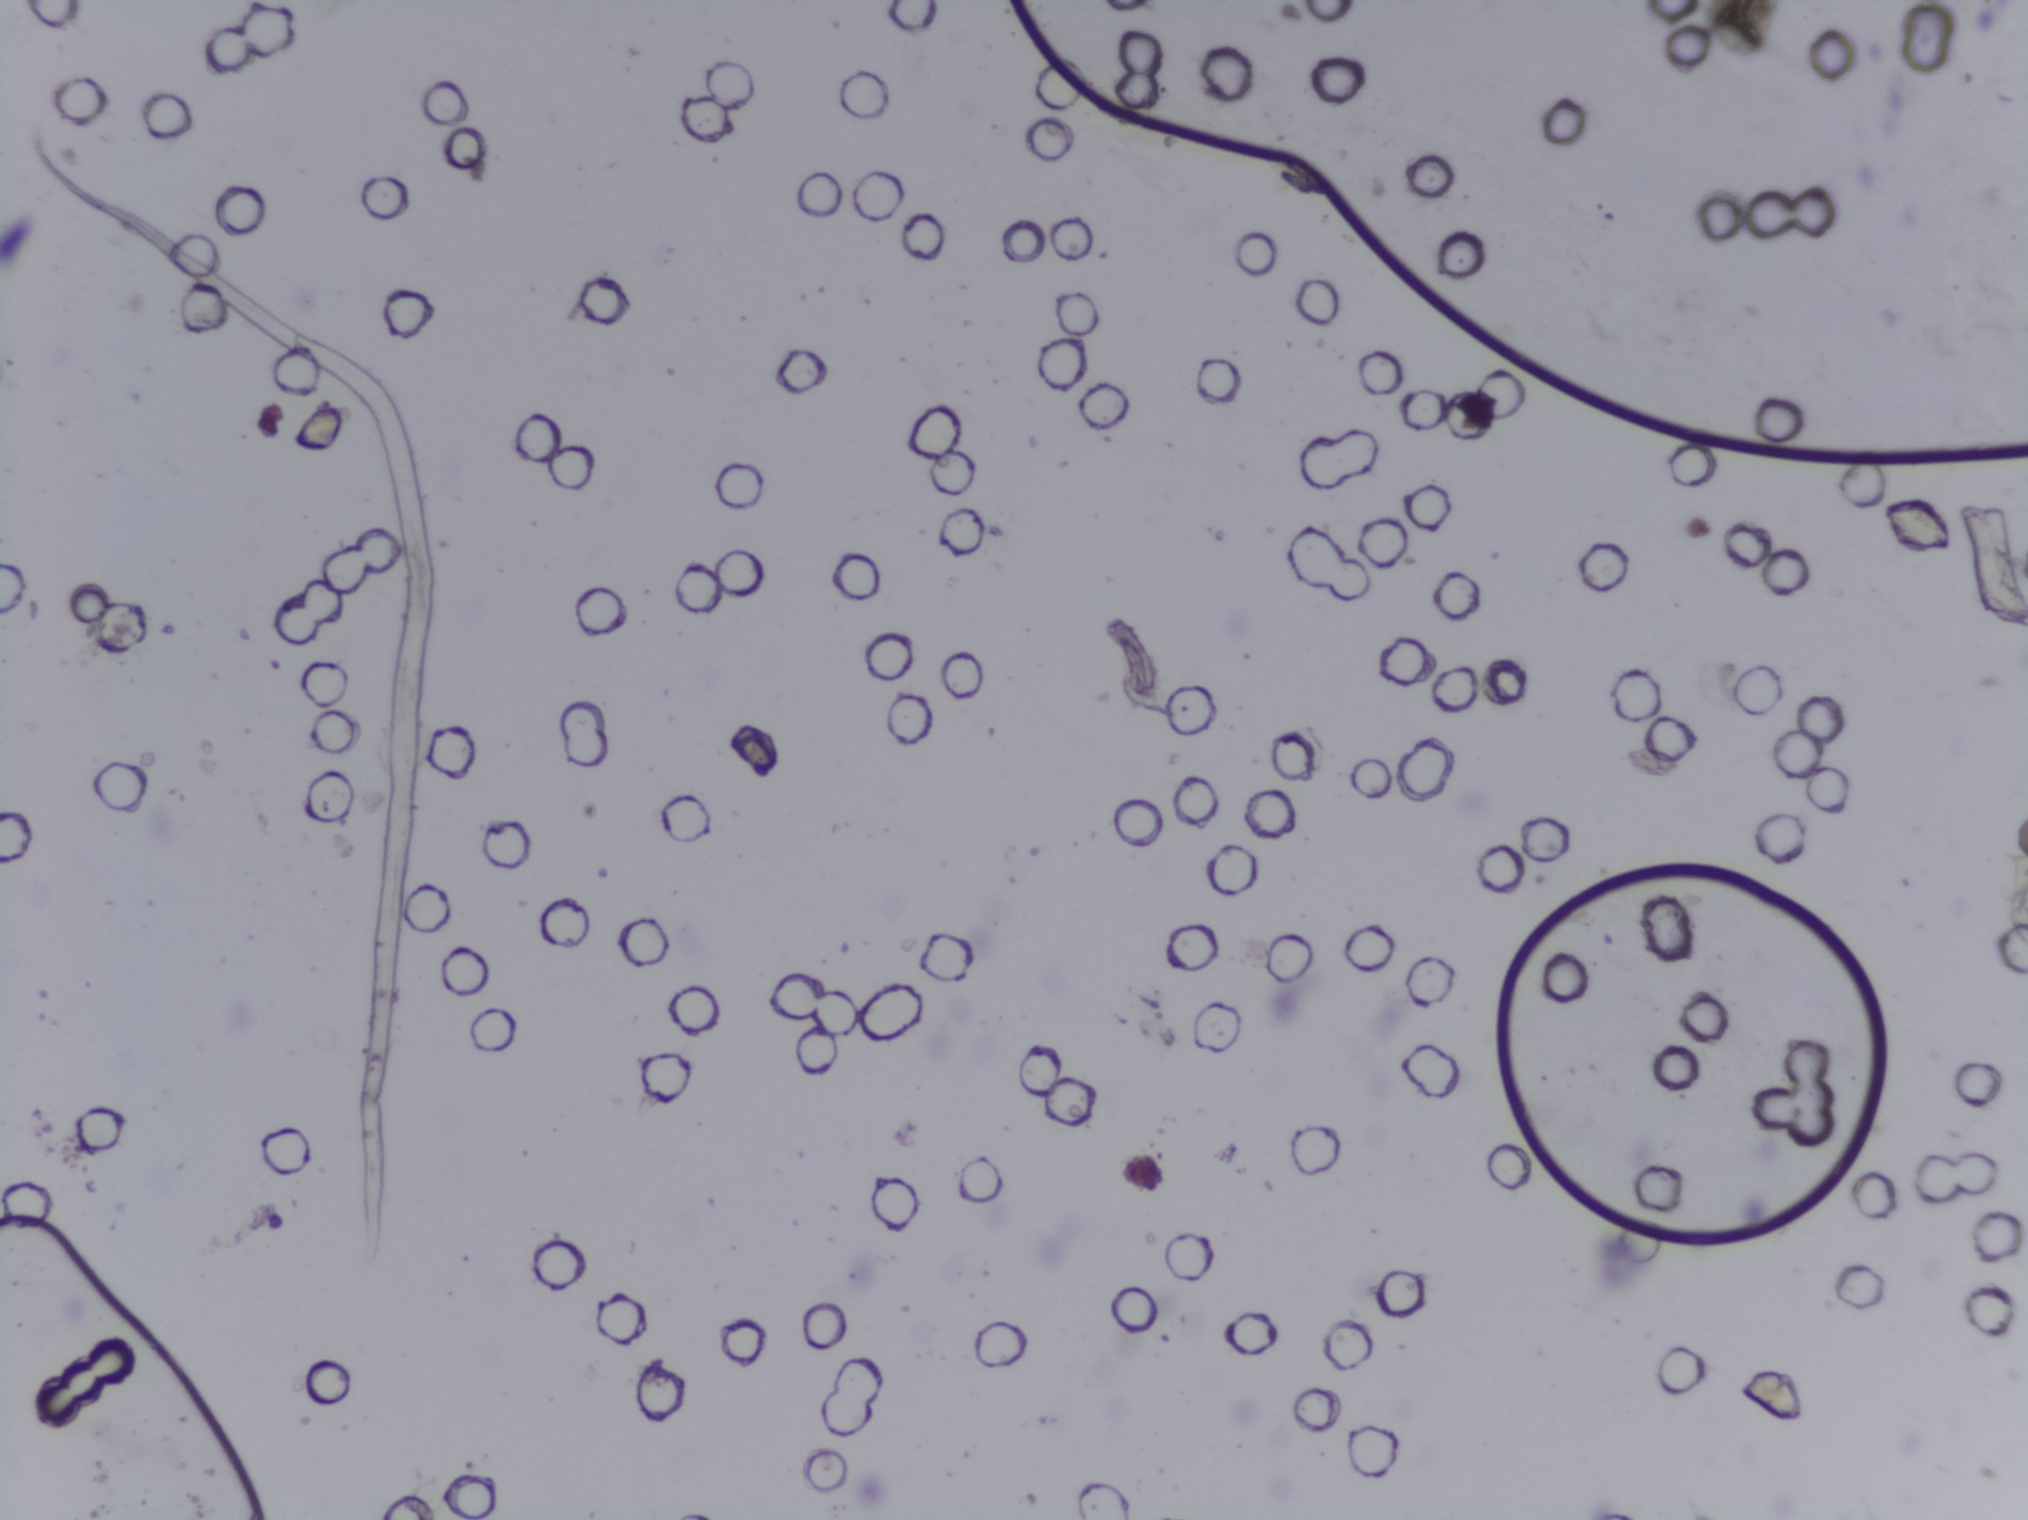
Urine filter membrane photographed through a 4× microscope objective. The image covers about 1.5 × 1.1 mm of the membrane.
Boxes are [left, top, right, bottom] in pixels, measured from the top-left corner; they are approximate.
The expert annotation outlines no Schistosoma egg in this image.